Microscope photograph (4× objective) of a membrane that a urine sample was filtered through.
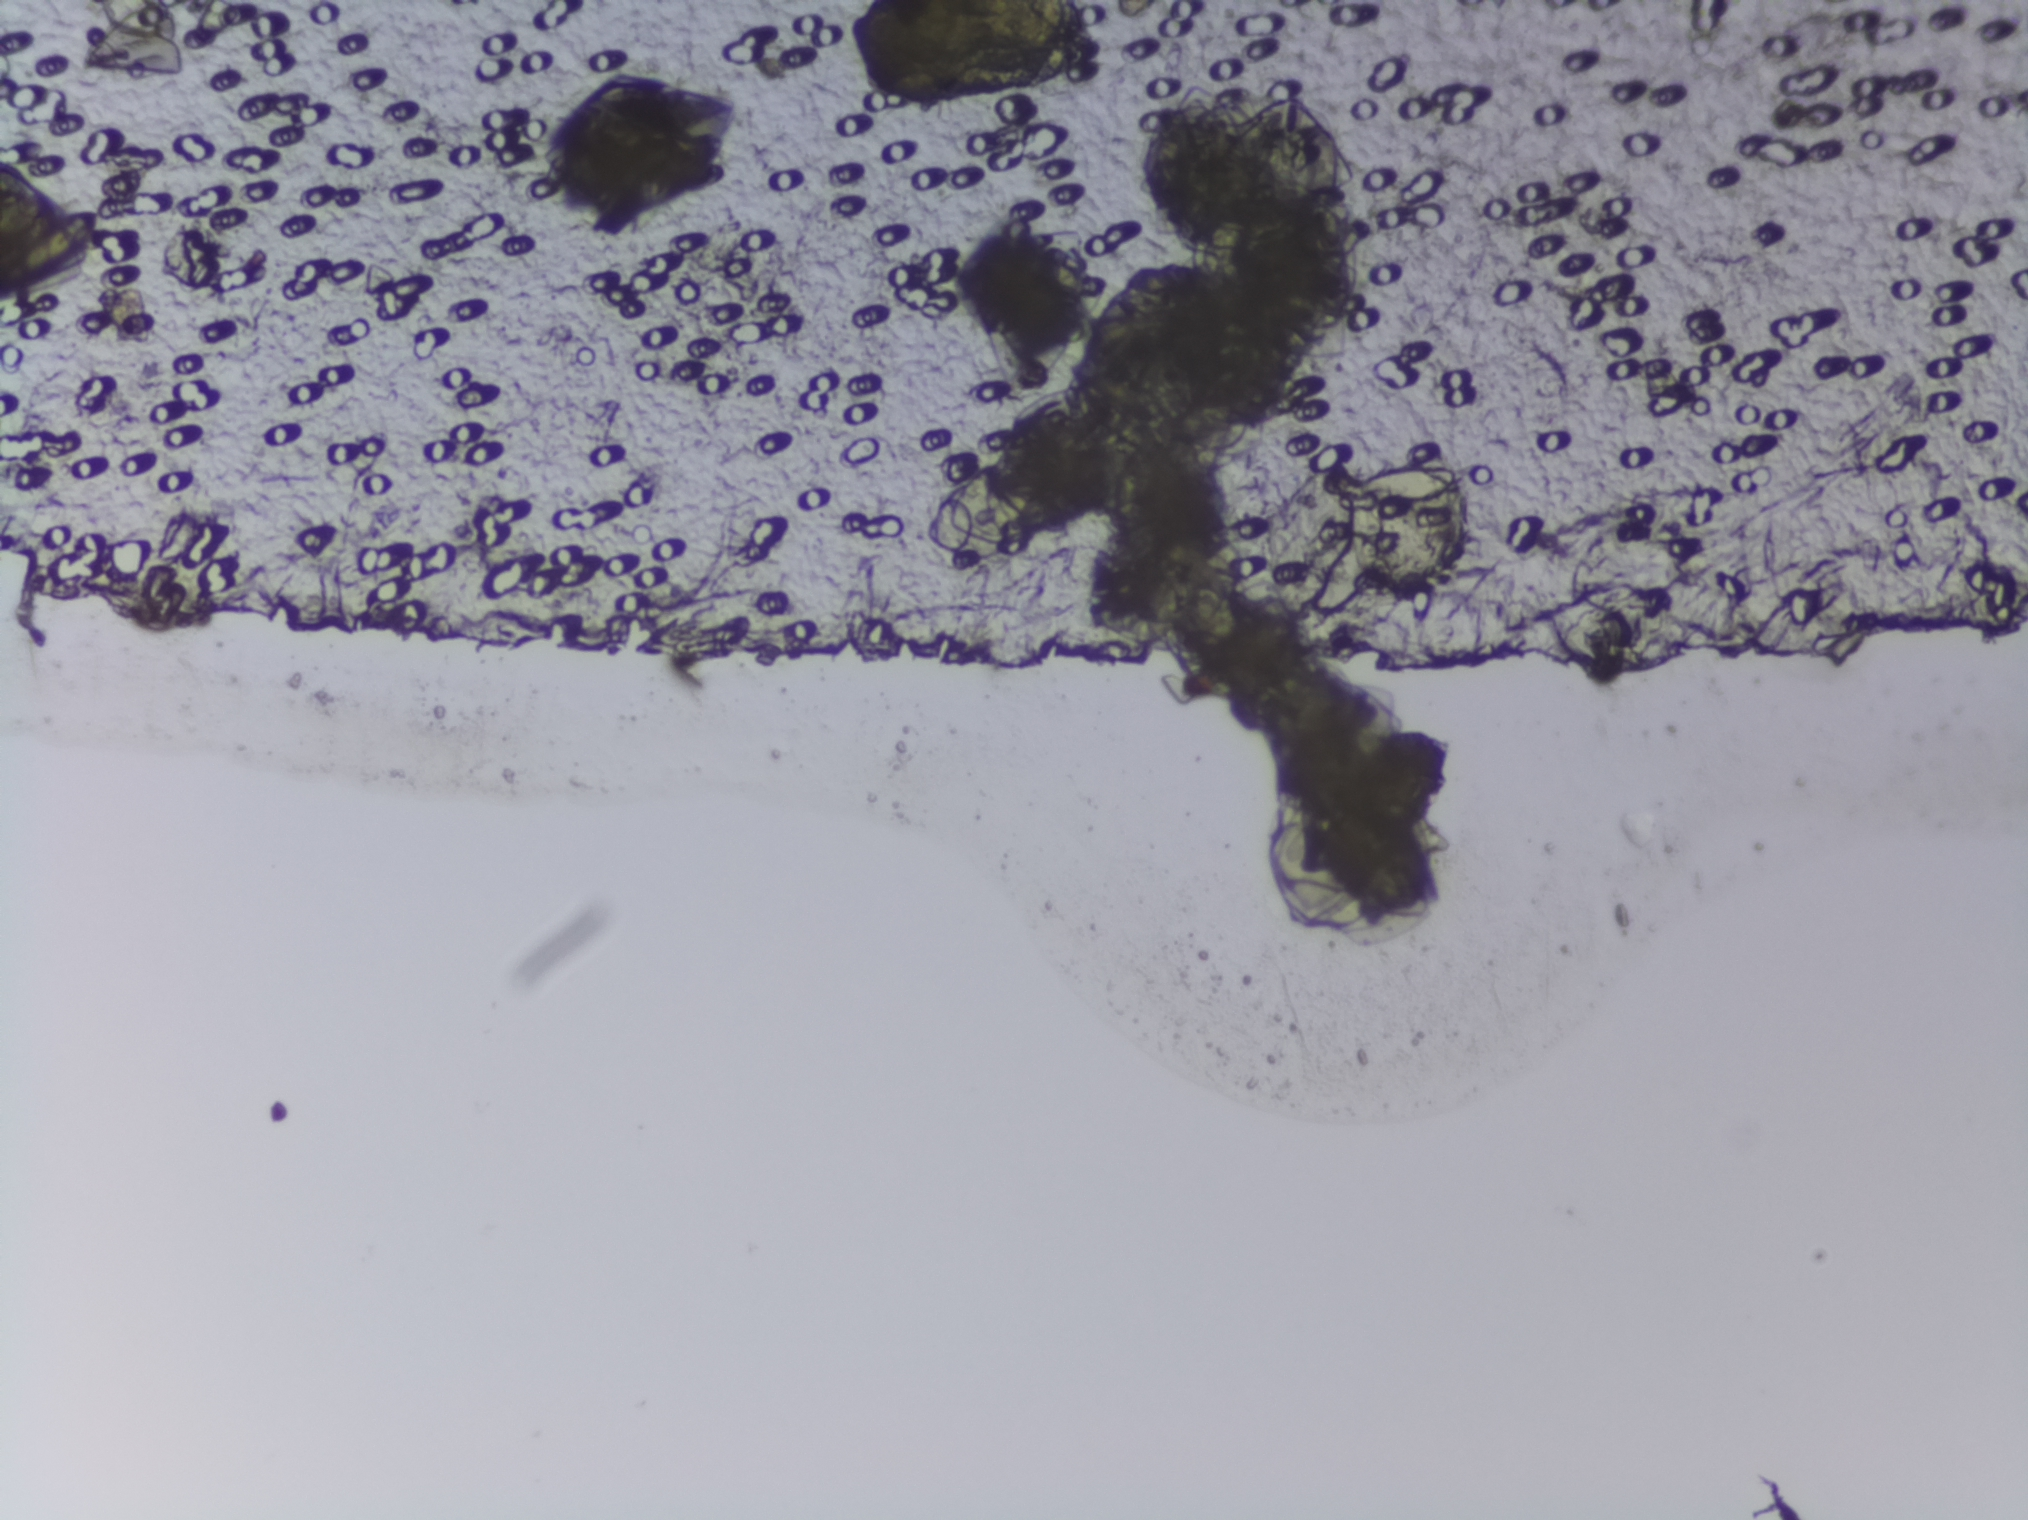
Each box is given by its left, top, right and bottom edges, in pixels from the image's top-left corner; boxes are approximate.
No Schistosoma egg is outlined in this image's expert annotation.